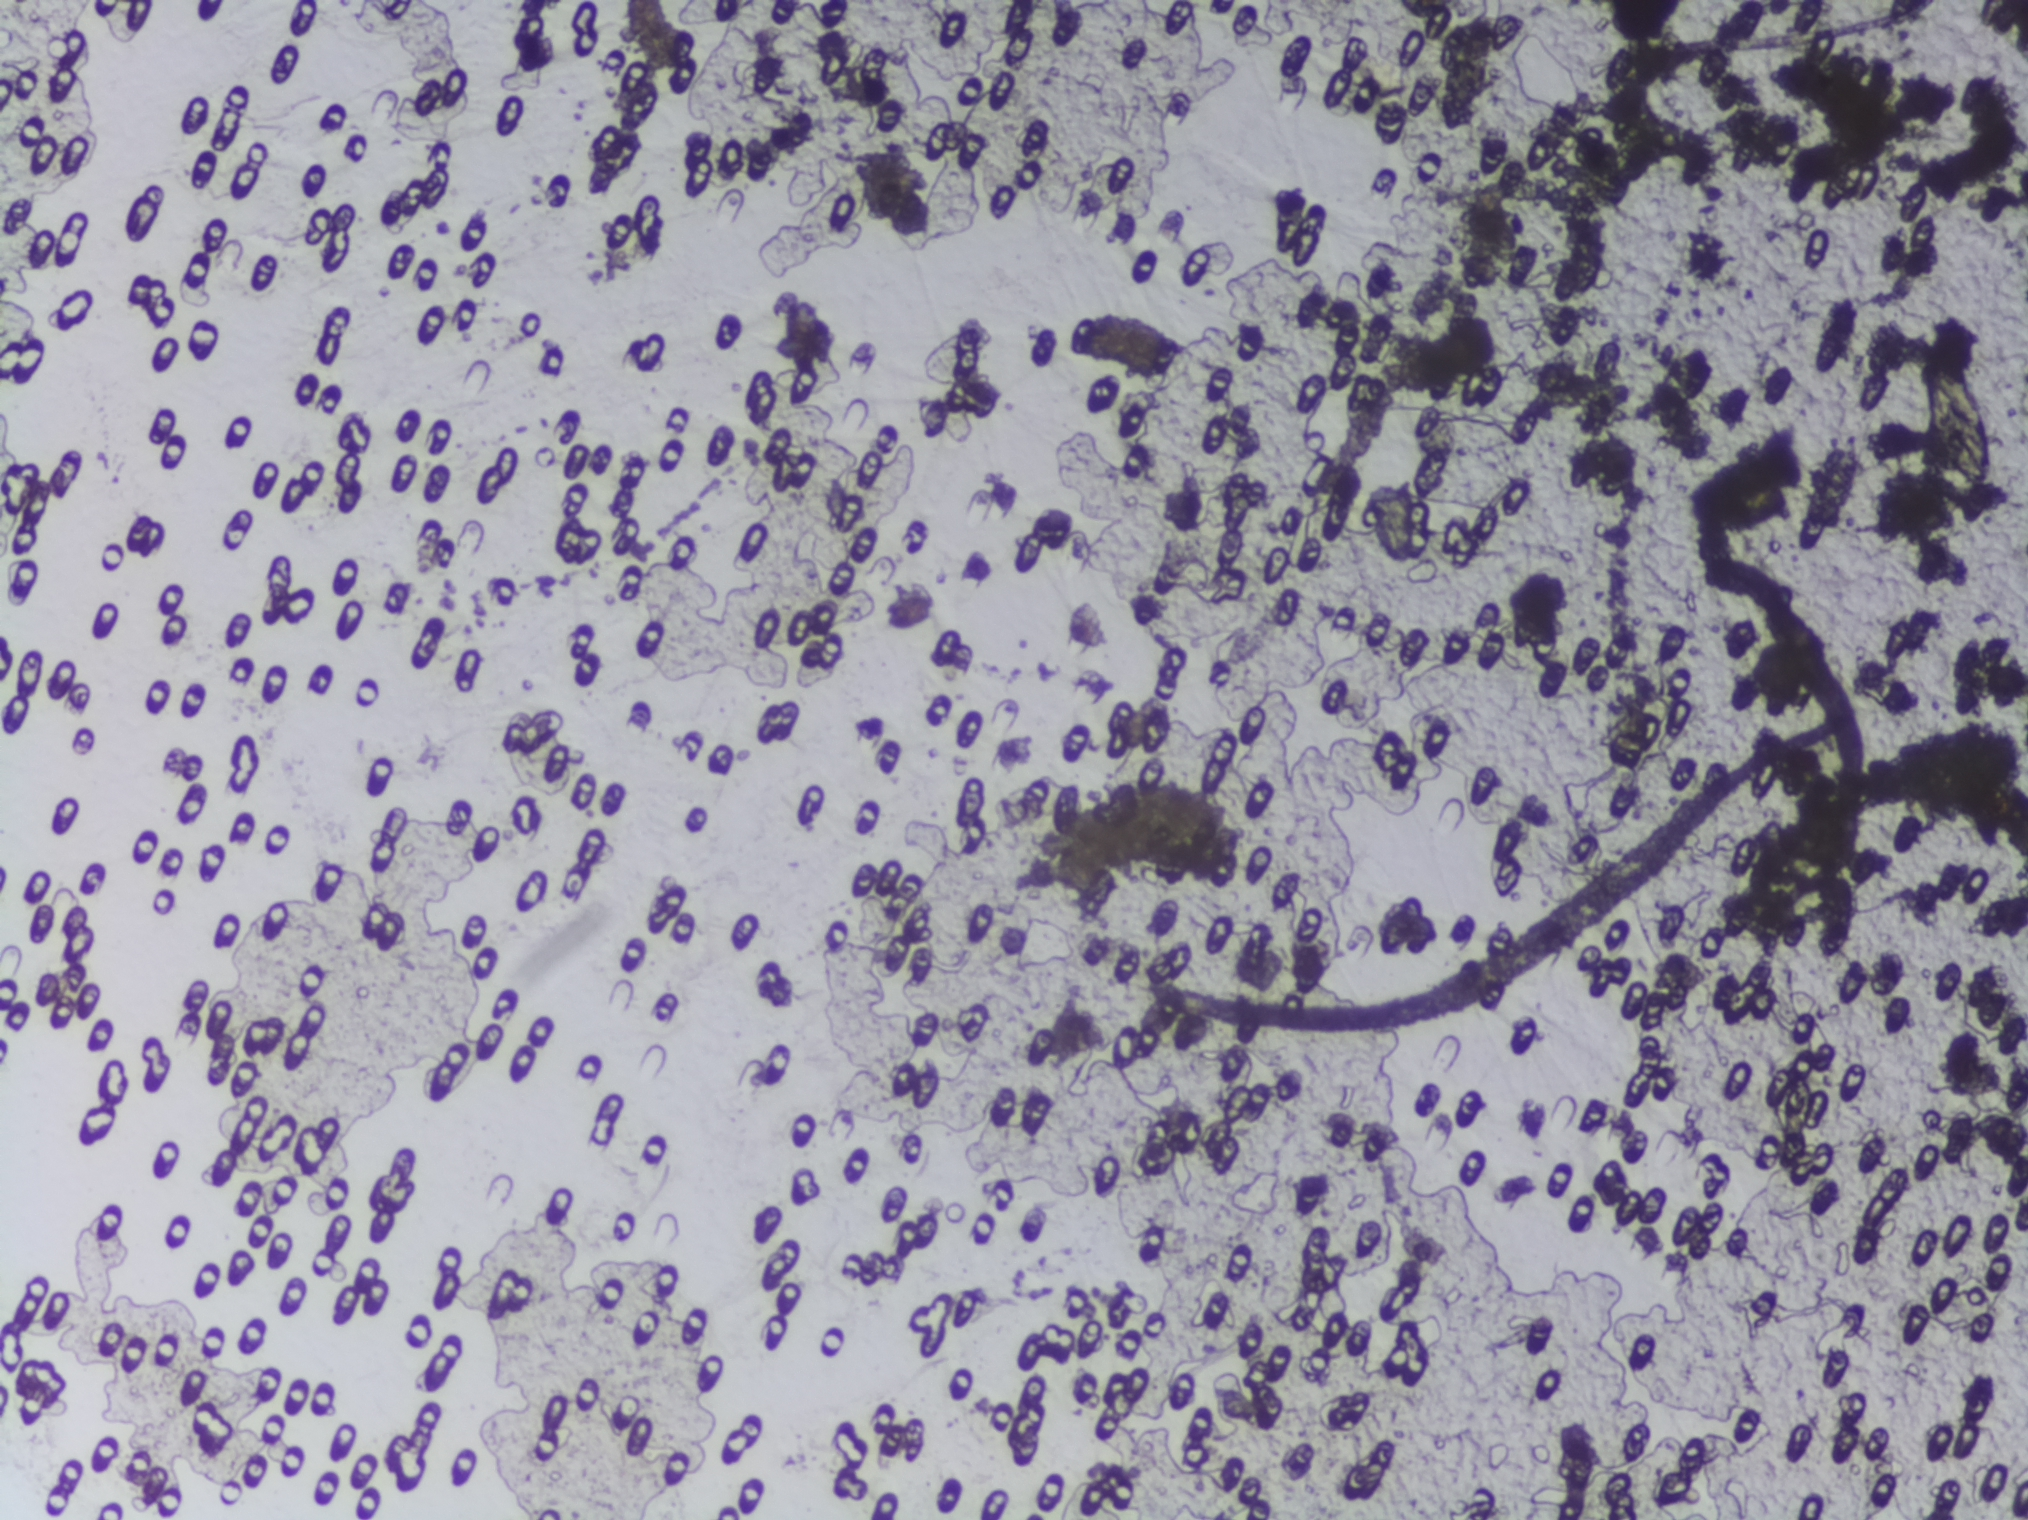
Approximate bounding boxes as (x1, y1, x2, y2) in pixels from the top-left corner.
The expert annotation outlines Schistosoma eggs at (1915, 355, 1994, 491). Eggs that touch can end up inside the same outlined area.
Microscope photograph (4× objective) of a membrane that a urine sample was filtered through.